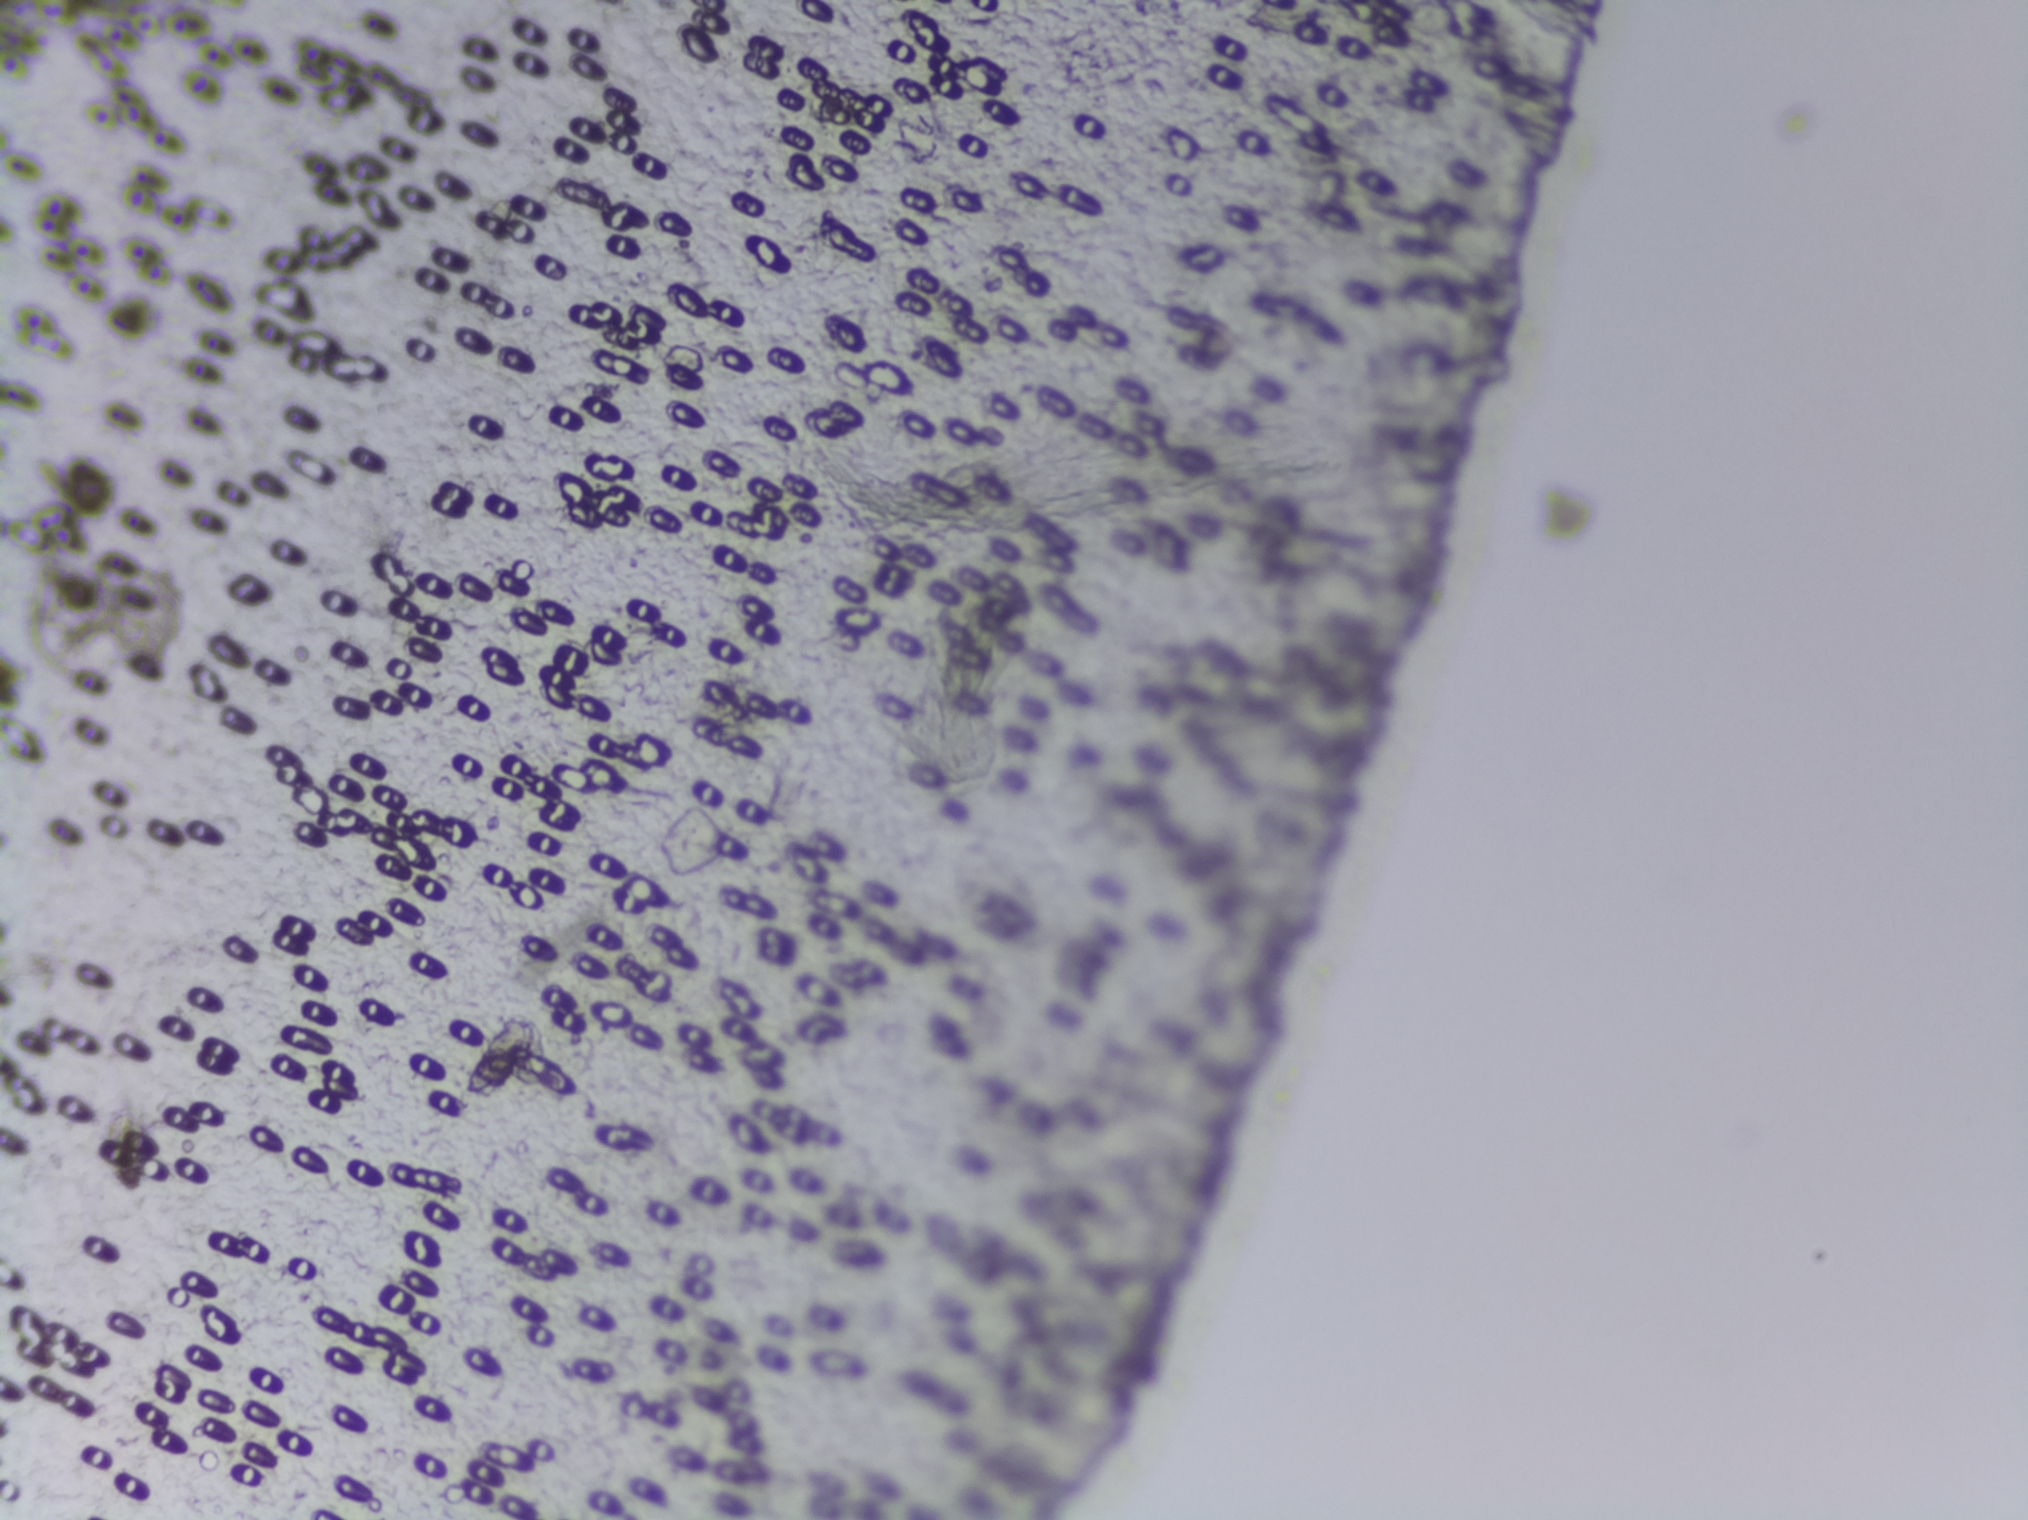
Microscope photograph (4× objective) of a membrane that a urine sample was filtered through.
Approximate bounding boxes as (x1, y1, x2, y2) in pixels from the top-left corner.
No area of this image was outlined as a Schistosoma egg.